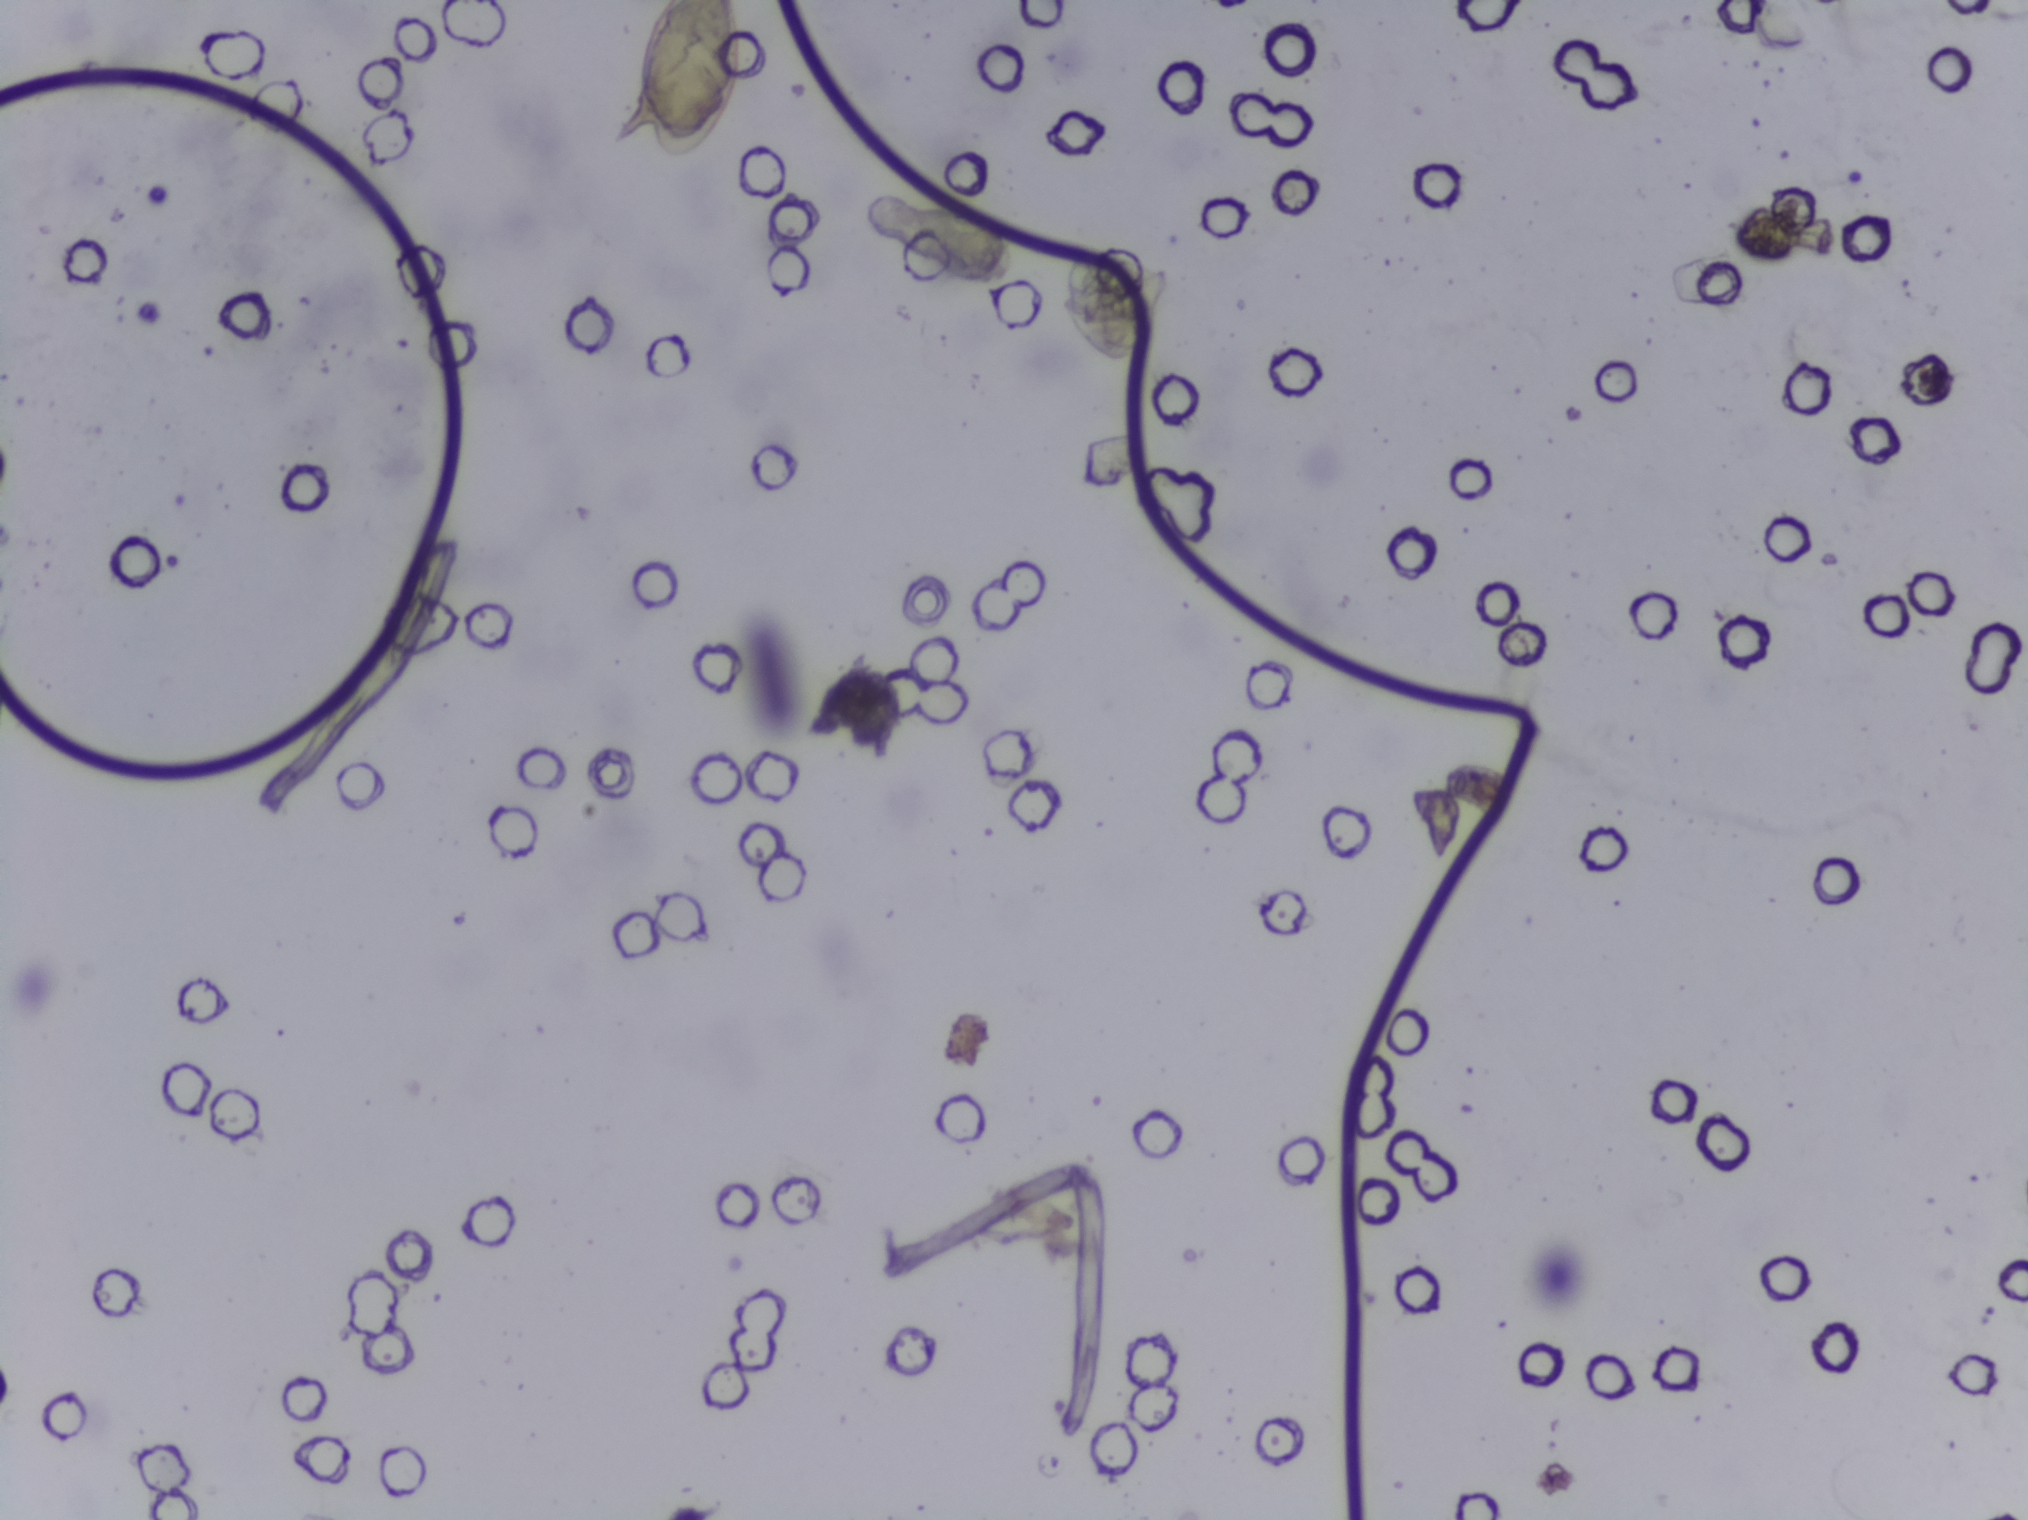
One field of view of a urine filter membrane, 4× objective, 2028 × 1520 pixels. The image covers about 1.5 × 1.1 mm of the membrane.
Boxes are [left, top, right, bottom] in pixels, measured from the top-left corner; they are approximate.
Schistosoma eggs are outlined in two areas of this image, listed from left to right: [608, 0, 743, 165] (reaching the top edge of the frame) and [1060, 239, 1154, 373]. The marked pixels themselves, not the boxes around them, cover about 0.8% of the image. A single outlined area may contain several eggs.